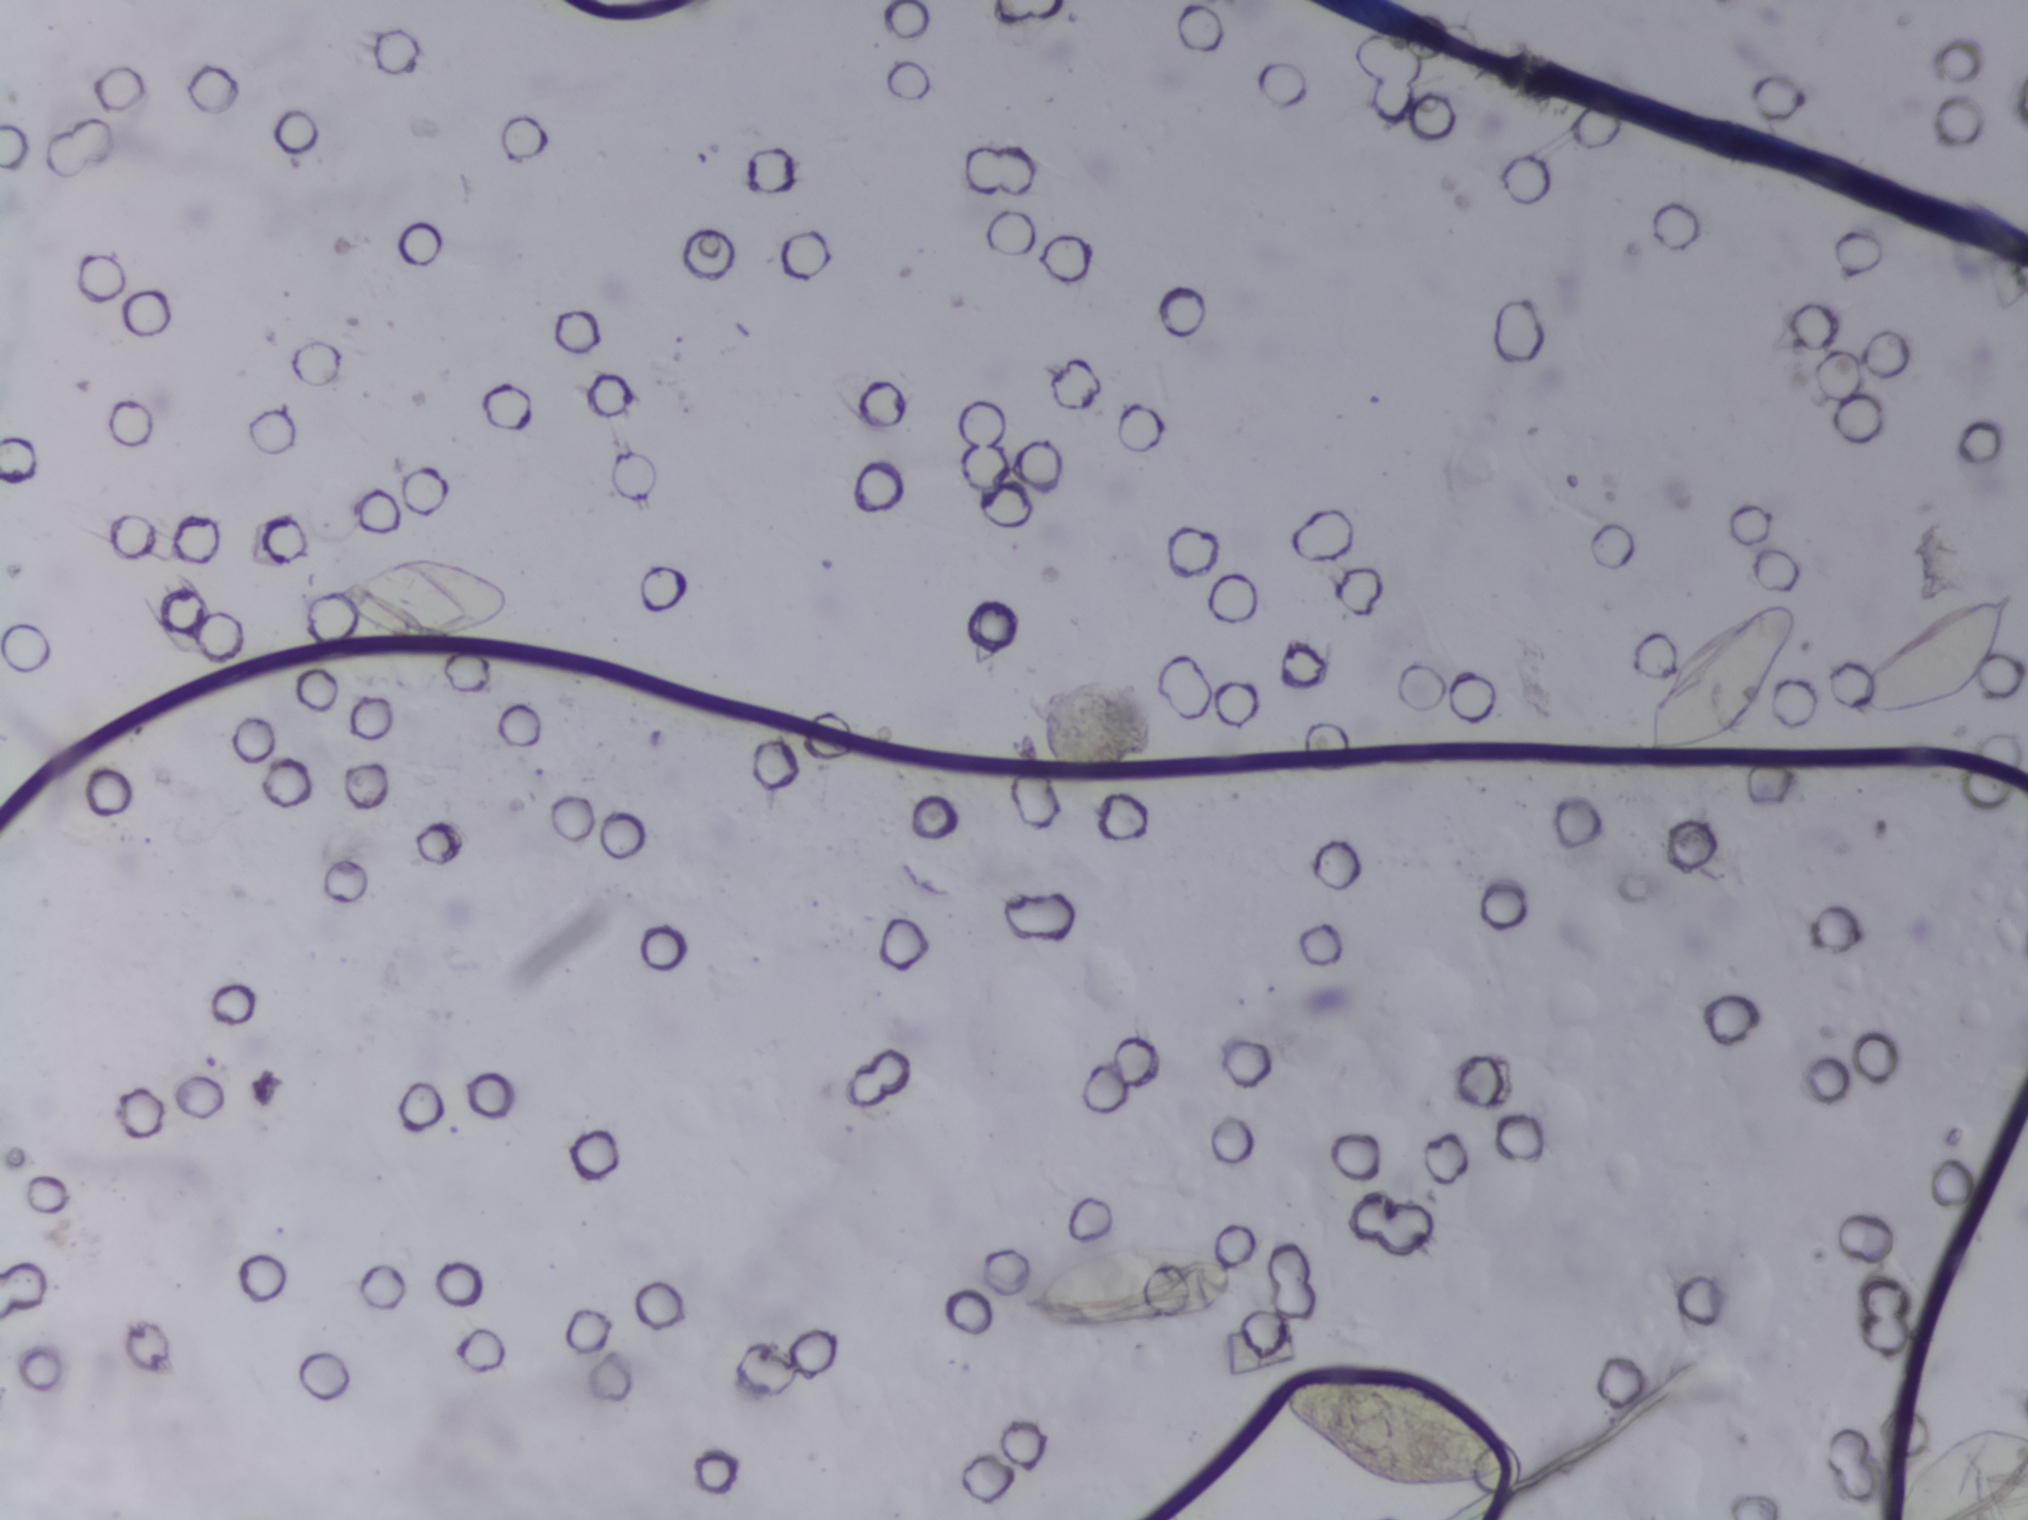
Urine filtration membrane under a 4× objective, photographed by an automated digital microscope.
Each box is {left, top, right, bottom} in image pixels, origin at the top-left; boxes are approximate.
Areas outlined as Schistosoma eggs: {330, 552, 512, 648}; {1014, 1237, 1235, 1332}; {1284, 1374, 1504, 1490}; {1646, 599, 1803, 760}; {1854, 588, 2017, 716}. Eggs that touch can end up inside the same outlined area. Any one outlined egg may, rarely, be S. mansoni rather than S. haematobium.